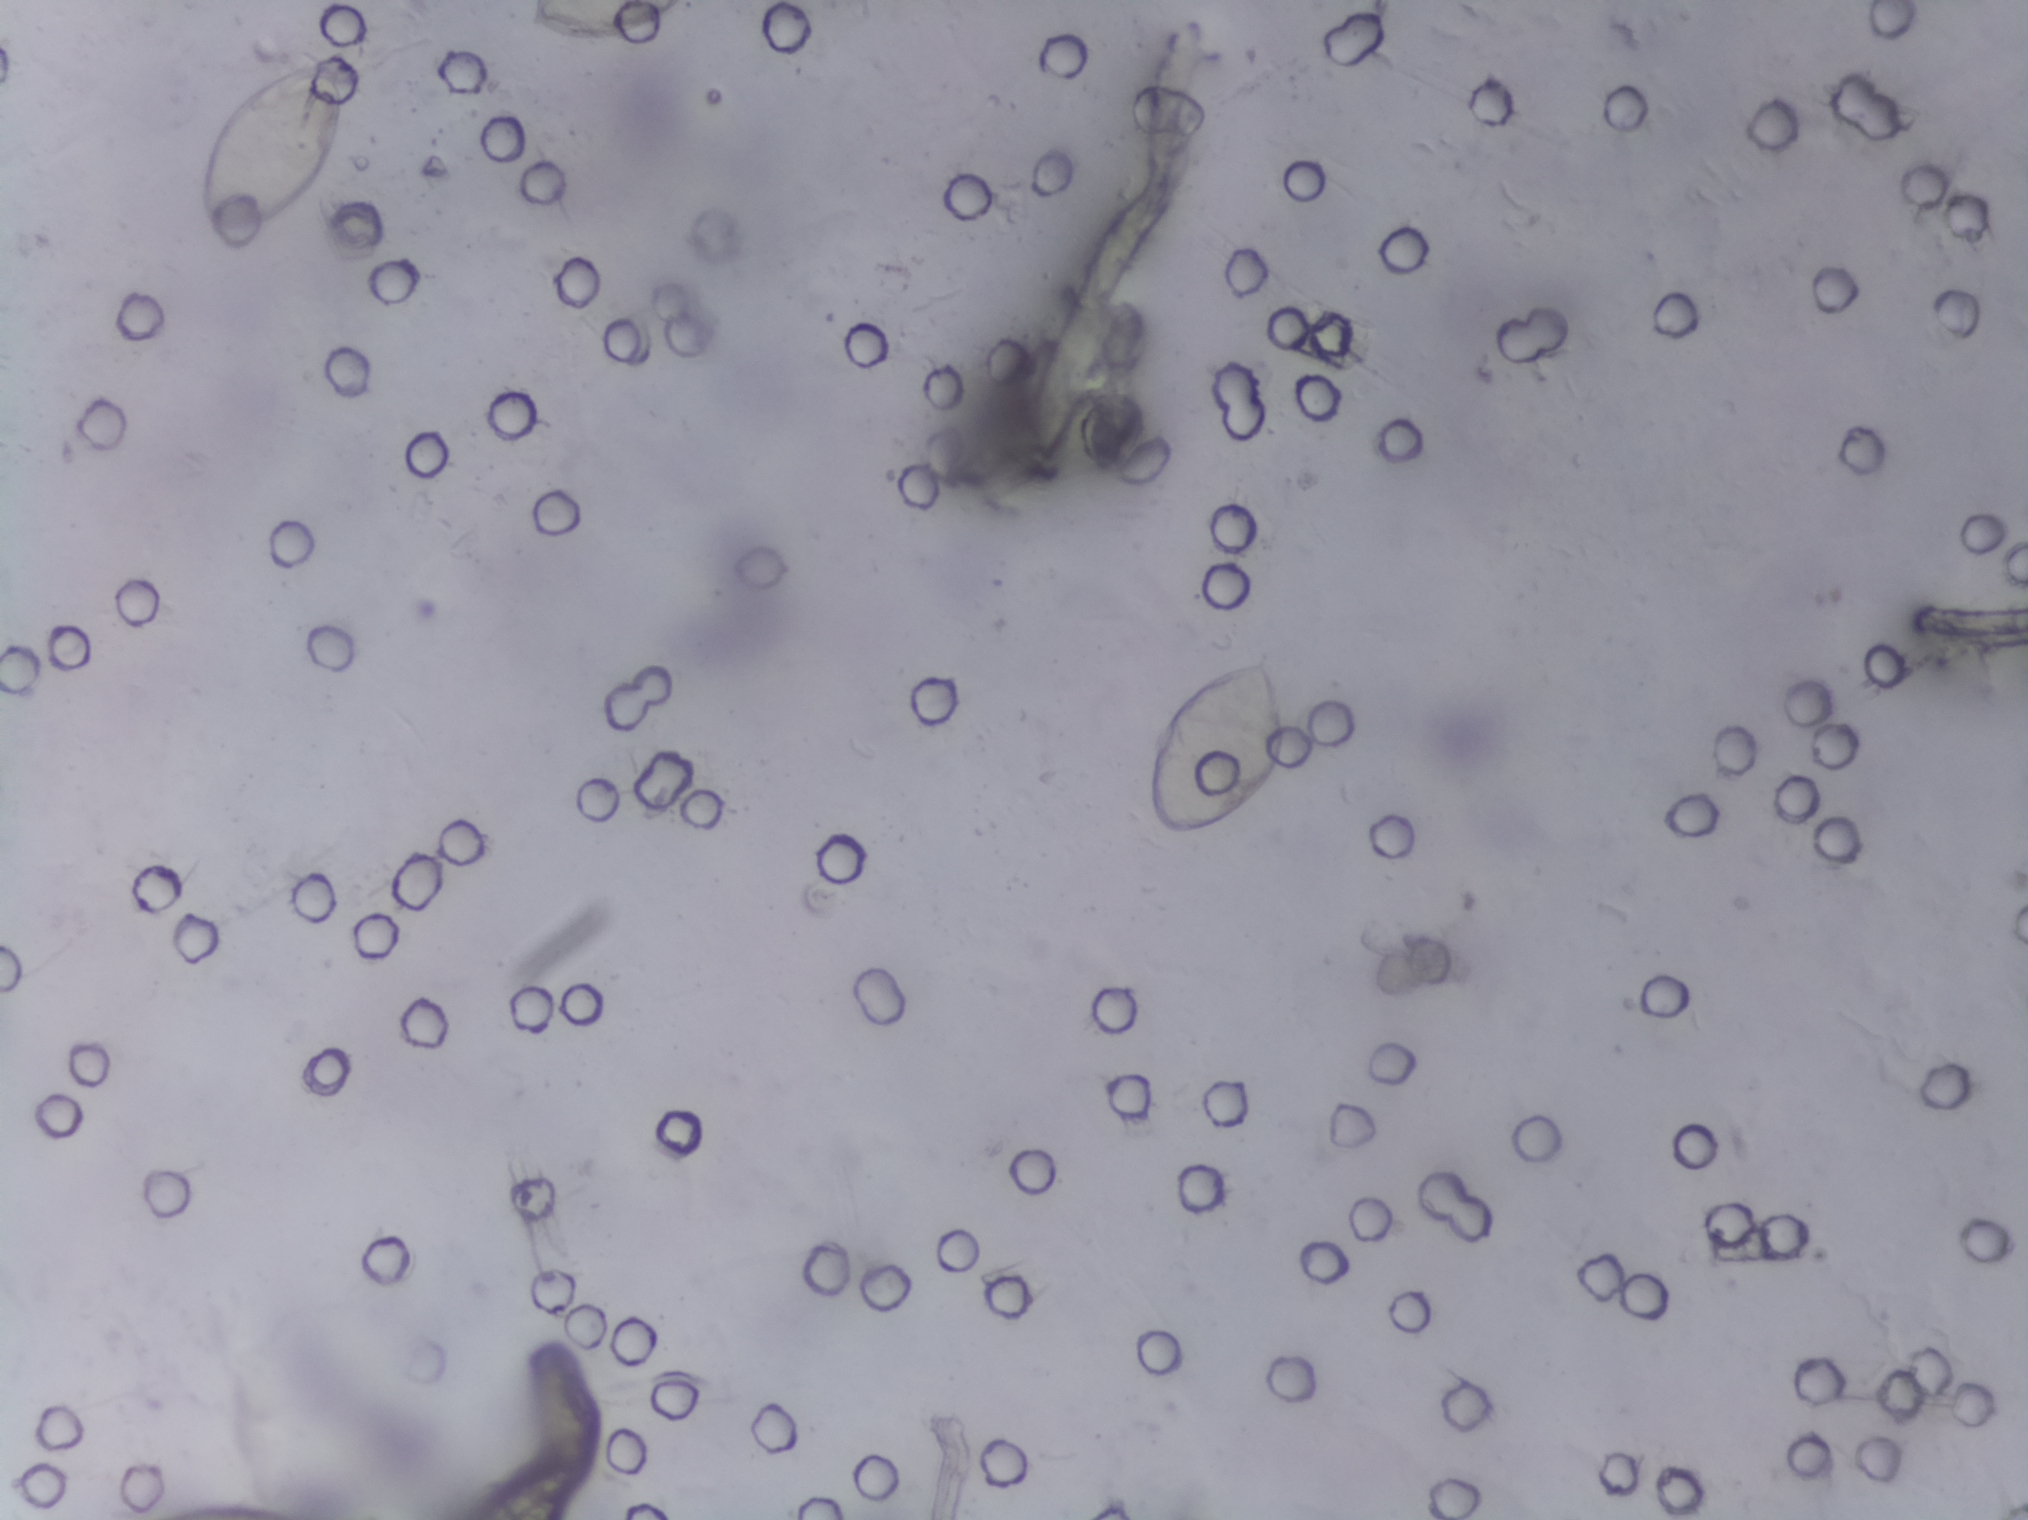
Urine filtration membrane under a 4× objective, photographed by an automated digital microscope. Field of view: about 1.5 mm wide and 1.1 mm high.
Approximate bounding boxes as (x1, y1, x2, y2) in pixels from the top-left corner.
Schistosoma eggs are outlined in three areas of this image, listed from left to right: (203, 49, 342, 237); (514, 0, 687, 42) (reaching the top edge of the frame); (1149, 647, 1286, 840). Eggs that touch can end up inside the same outlined area.